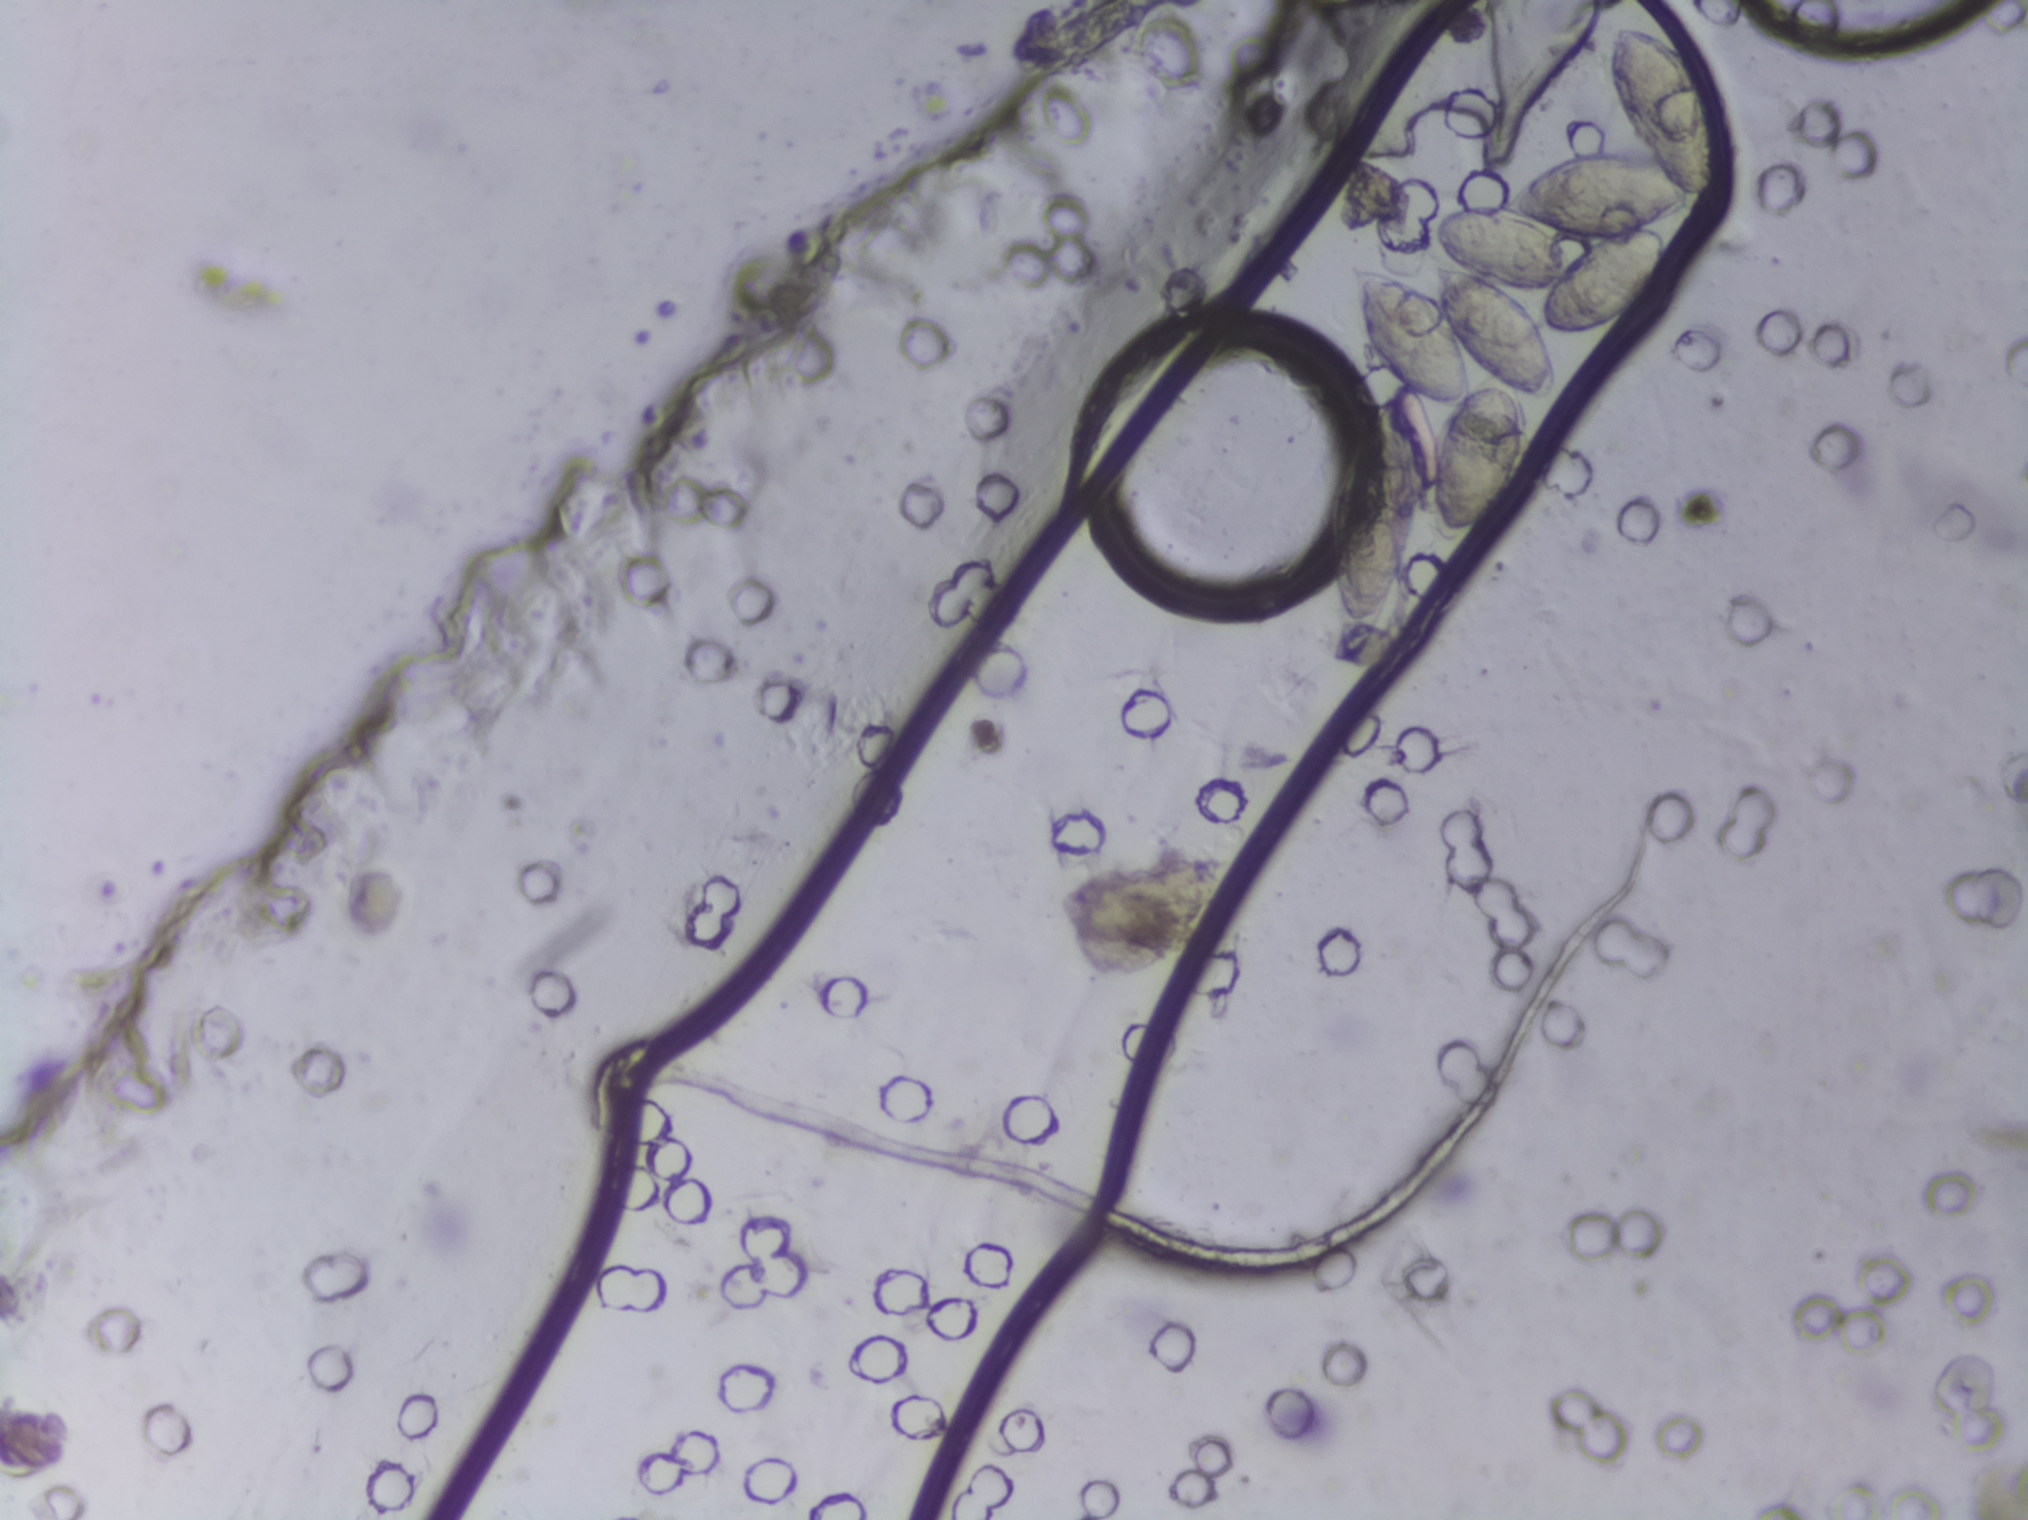
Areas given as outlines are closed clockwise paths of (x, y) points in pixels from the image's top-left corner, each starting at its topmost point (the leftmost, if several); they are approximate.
Area outlined as Schistosoma eggs:
1. outline (1617, 20), (1639, 20), (1668, 34), (1700, 69), (1723, 137), (1717, 193), (1695, 201), (1688, 214), (1663, 229), (1667, 264), (1639, 316), (1604, 333), (1545, 333), (1562, 389), (1552, 400), (1534, 402), (1542, 438), (1523, 495), (1500, 523), (1464, 544), (1443, 544), (1426, 513), (1407, 587), (1387, 631), (1369, 654), (1350, 660), (1330, 620), (1318, 533), (1340, 453), (1359, 430), (1364, 409), (1393, 380), (1367, 348), (1348, 259), (1370, 259), (1434, 286), (1431, 262), (1446, 259), (1429, 231), (1439, 205), (1469, 196), (1496, 201), (1533, 171), (1586, 146), (1641, 149), (1610, 77), (1607, 40) (a cluster of eggs)
The marked pixels themselves, not the outline around them, cover about 3.3% of the image. Eggs that touch can end up inside the same outlined area.
Microscope photograph (4× objective) of a membrane that a urine sample was filtered through.